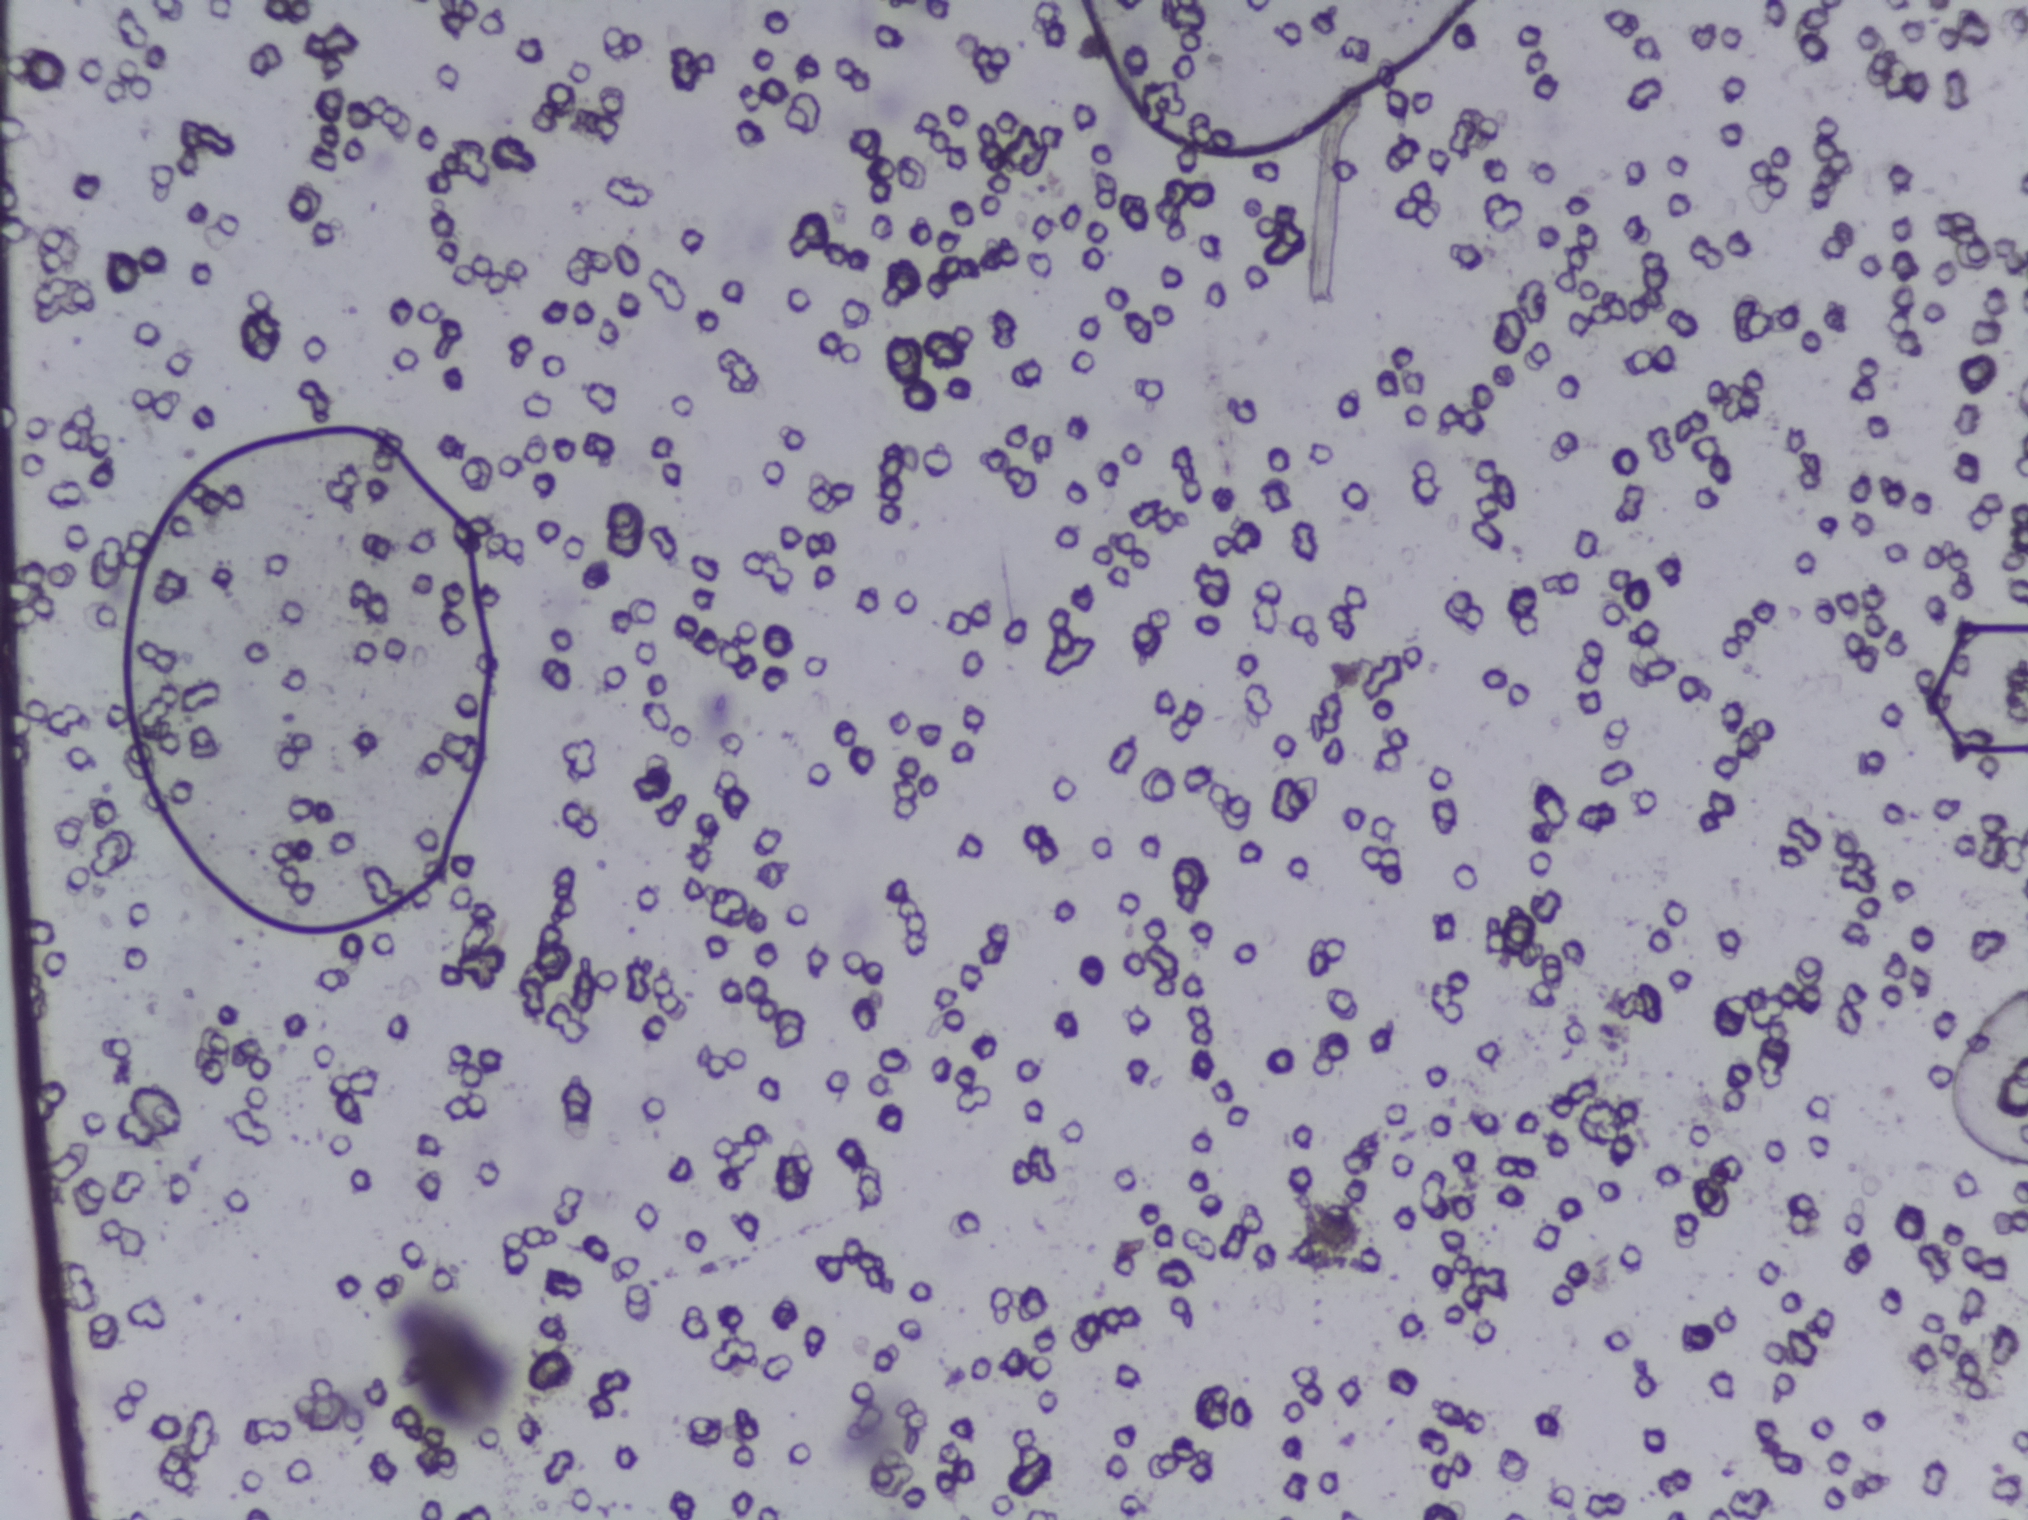
Photograph from an automated digital microscope: urine filter membrane, 4× objective. The image covers about 1.5 × 1.1 mm of the membrane.
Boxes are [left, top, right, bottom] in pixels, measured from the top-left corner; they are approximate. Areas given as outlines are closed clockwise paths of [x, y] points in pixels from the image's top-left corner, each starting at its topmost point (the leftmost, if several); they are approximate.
Schistosoma eggs: none outlined.